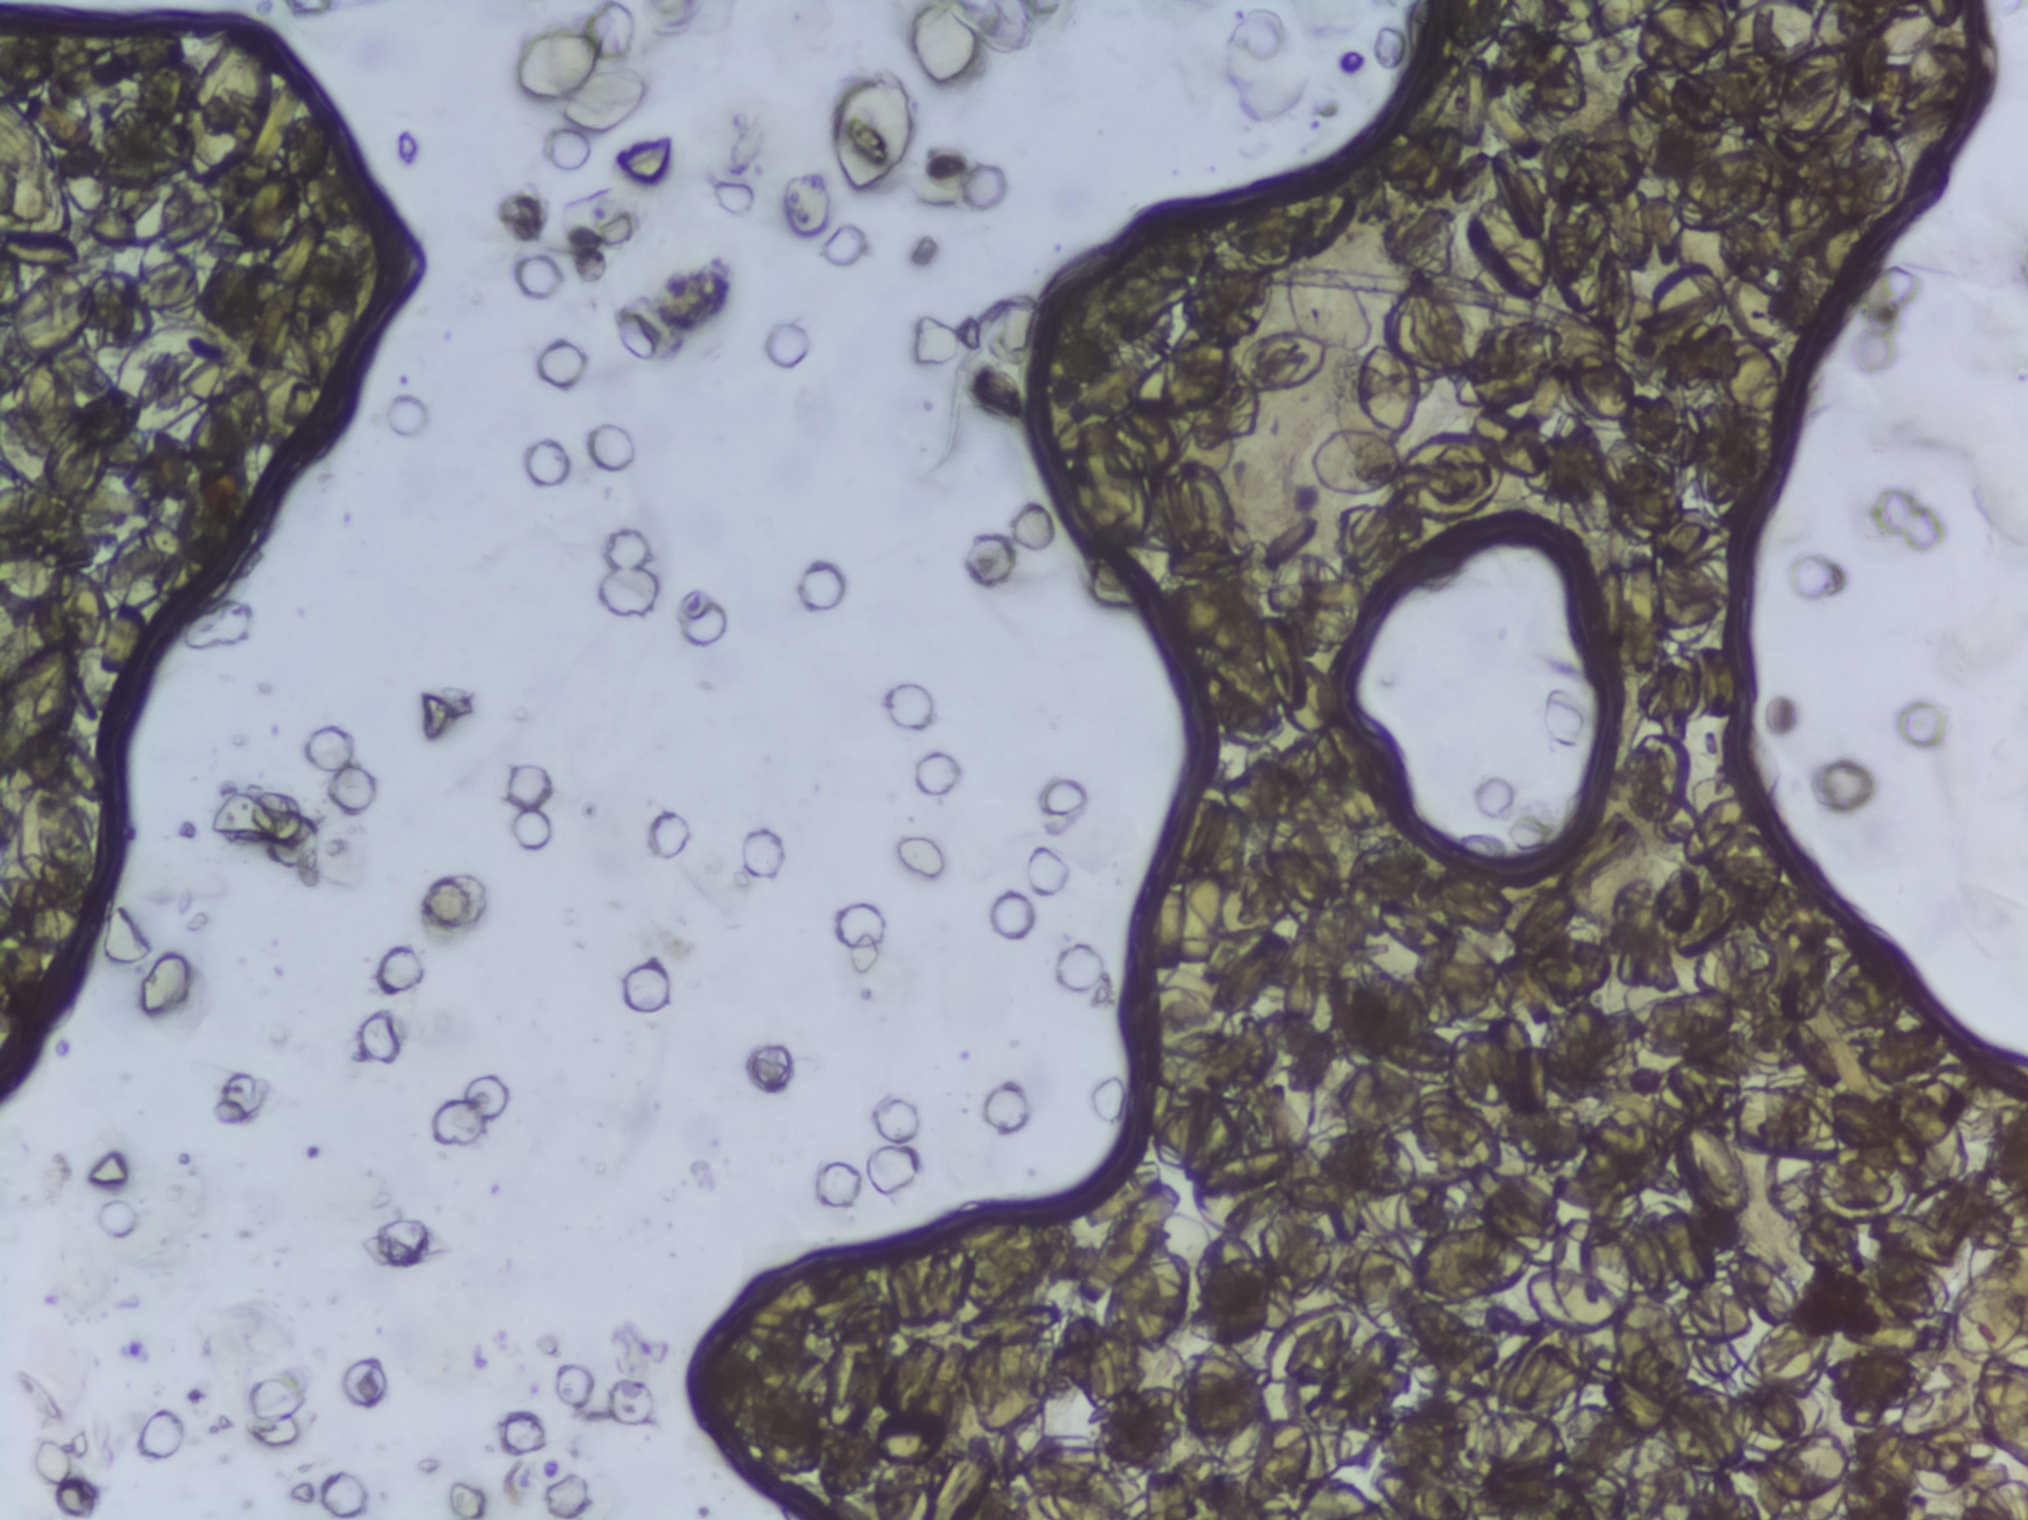
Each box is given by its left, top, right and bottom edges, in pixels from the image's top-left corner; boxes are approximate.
The expert annotation outlines no Schistosoma egg in this image.
Photograph from an automated digital microscope: urine filter membrane, 4× objective. Field of view: about 1.5 mm wide and 1.1 mm high.